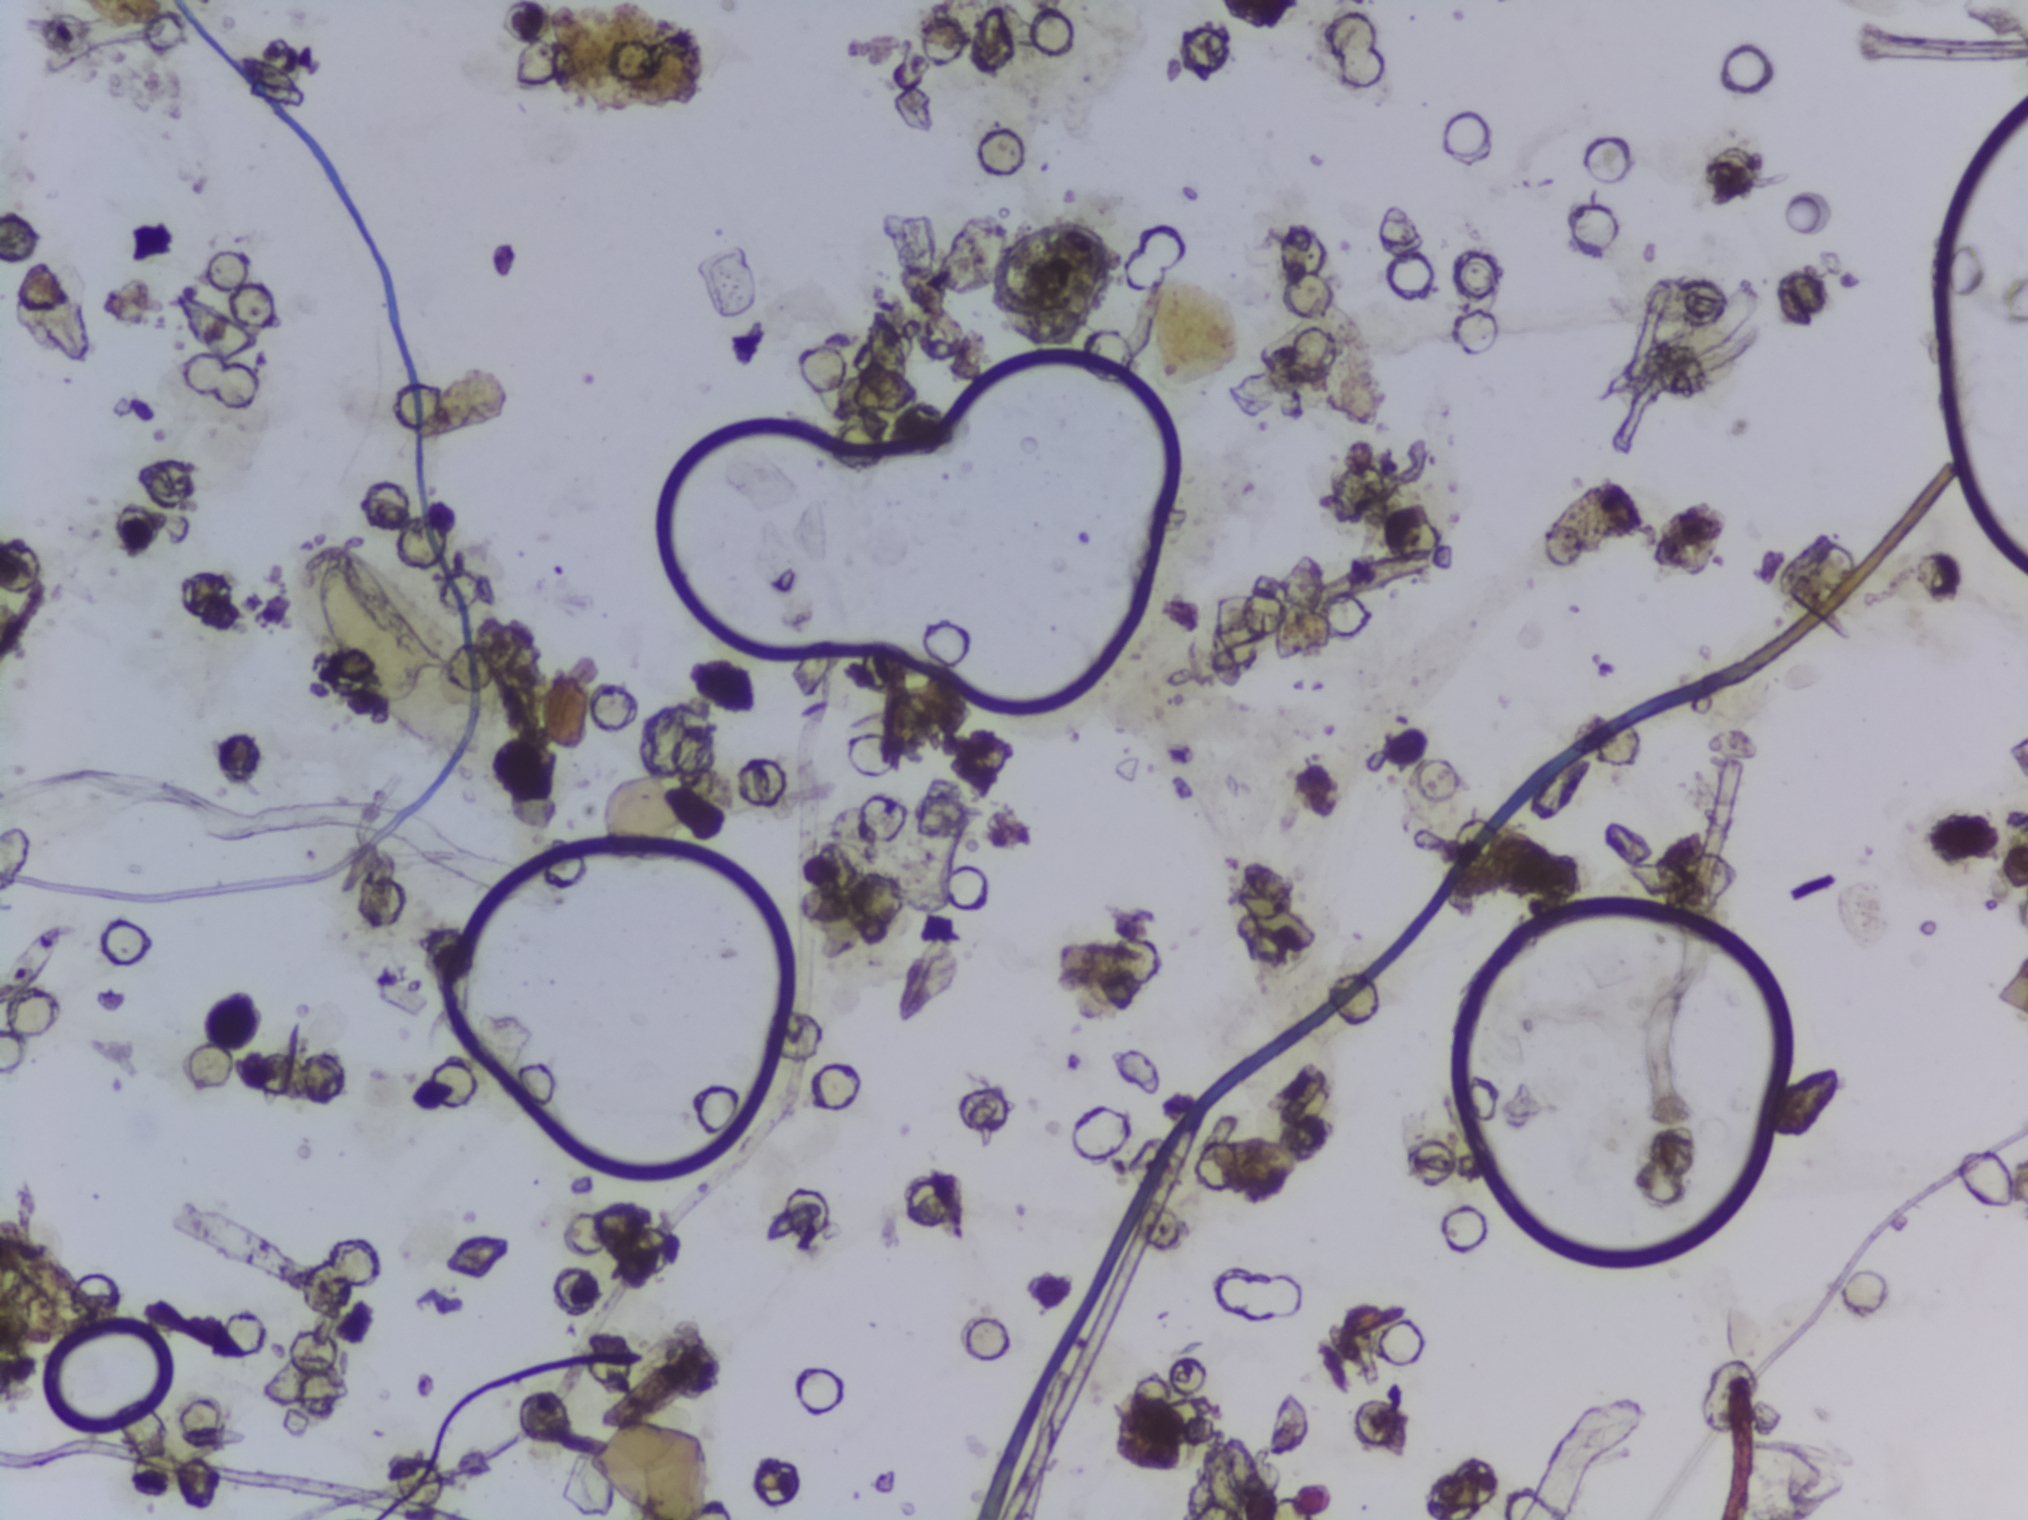
Photograph from an automated digital microscope: urine filter membrane, 4× objective.
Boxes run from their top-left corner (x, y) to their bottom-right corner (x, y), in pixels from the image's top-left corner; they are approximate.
The expert annotation outlines no Schistosoma egg in this image.